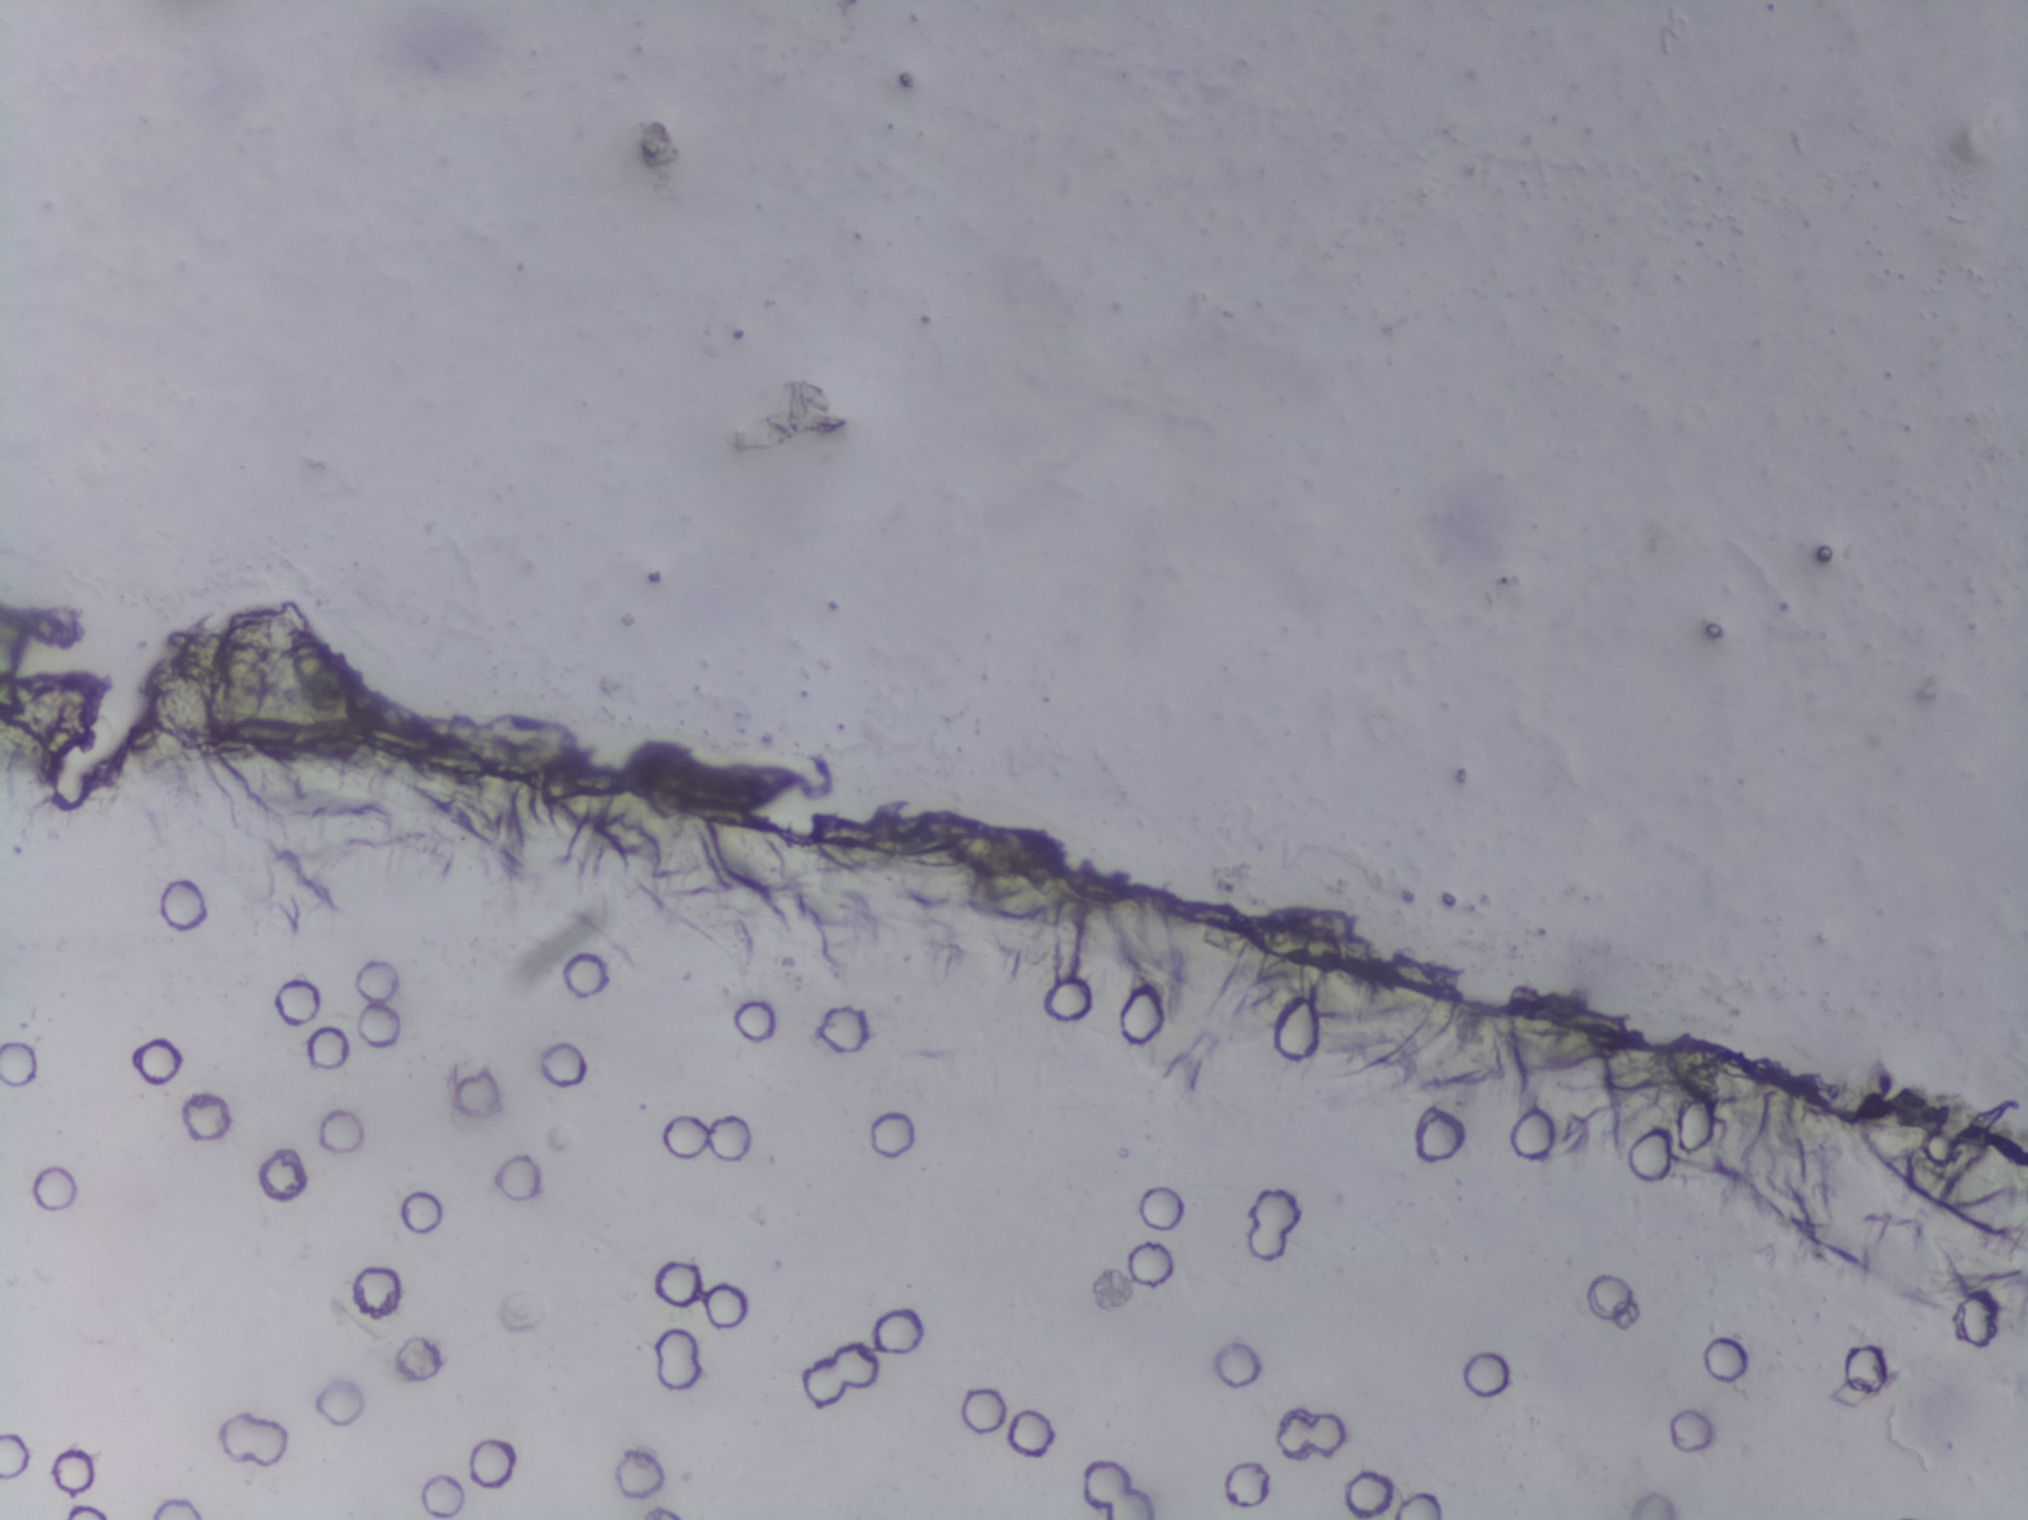
Photomicrograph of a urine filtration membrane, 4× objective.
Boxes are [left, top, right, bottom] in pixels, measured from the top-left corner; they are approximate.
No Schistosoma egg is outlined in this image's expert annotation.